Photograph from an automated digital microscope: urine filter membrane, 4× objective.
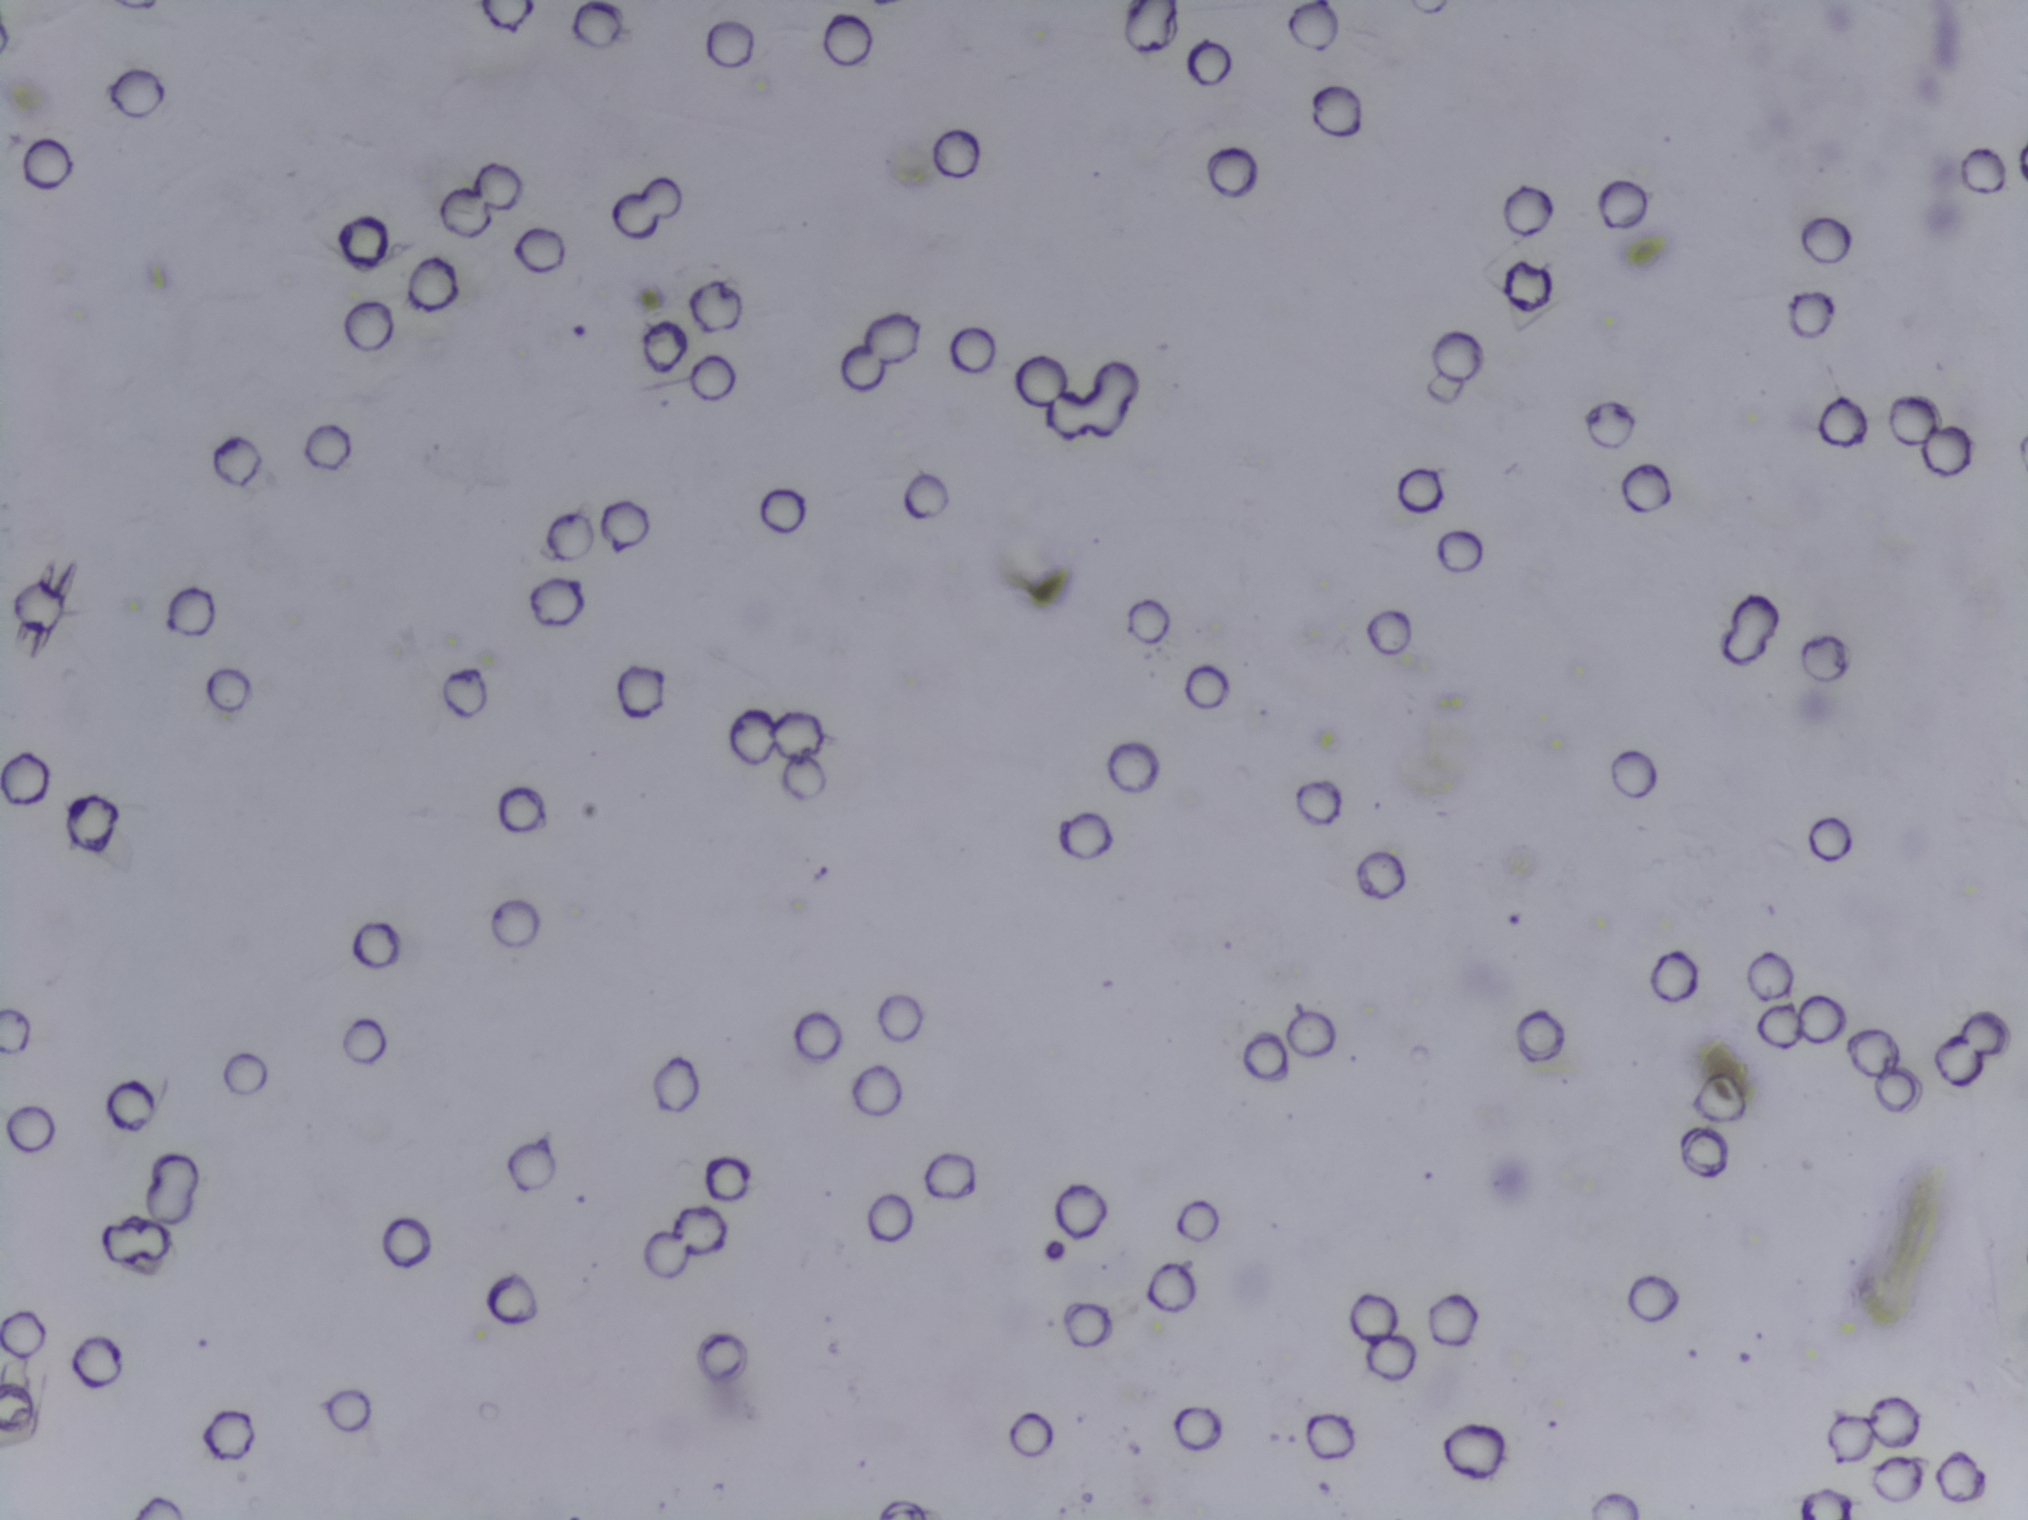
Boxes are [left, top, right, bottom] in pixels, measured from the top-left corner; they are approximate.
The expert annotation marks no Schistosoma egg in this field of view.